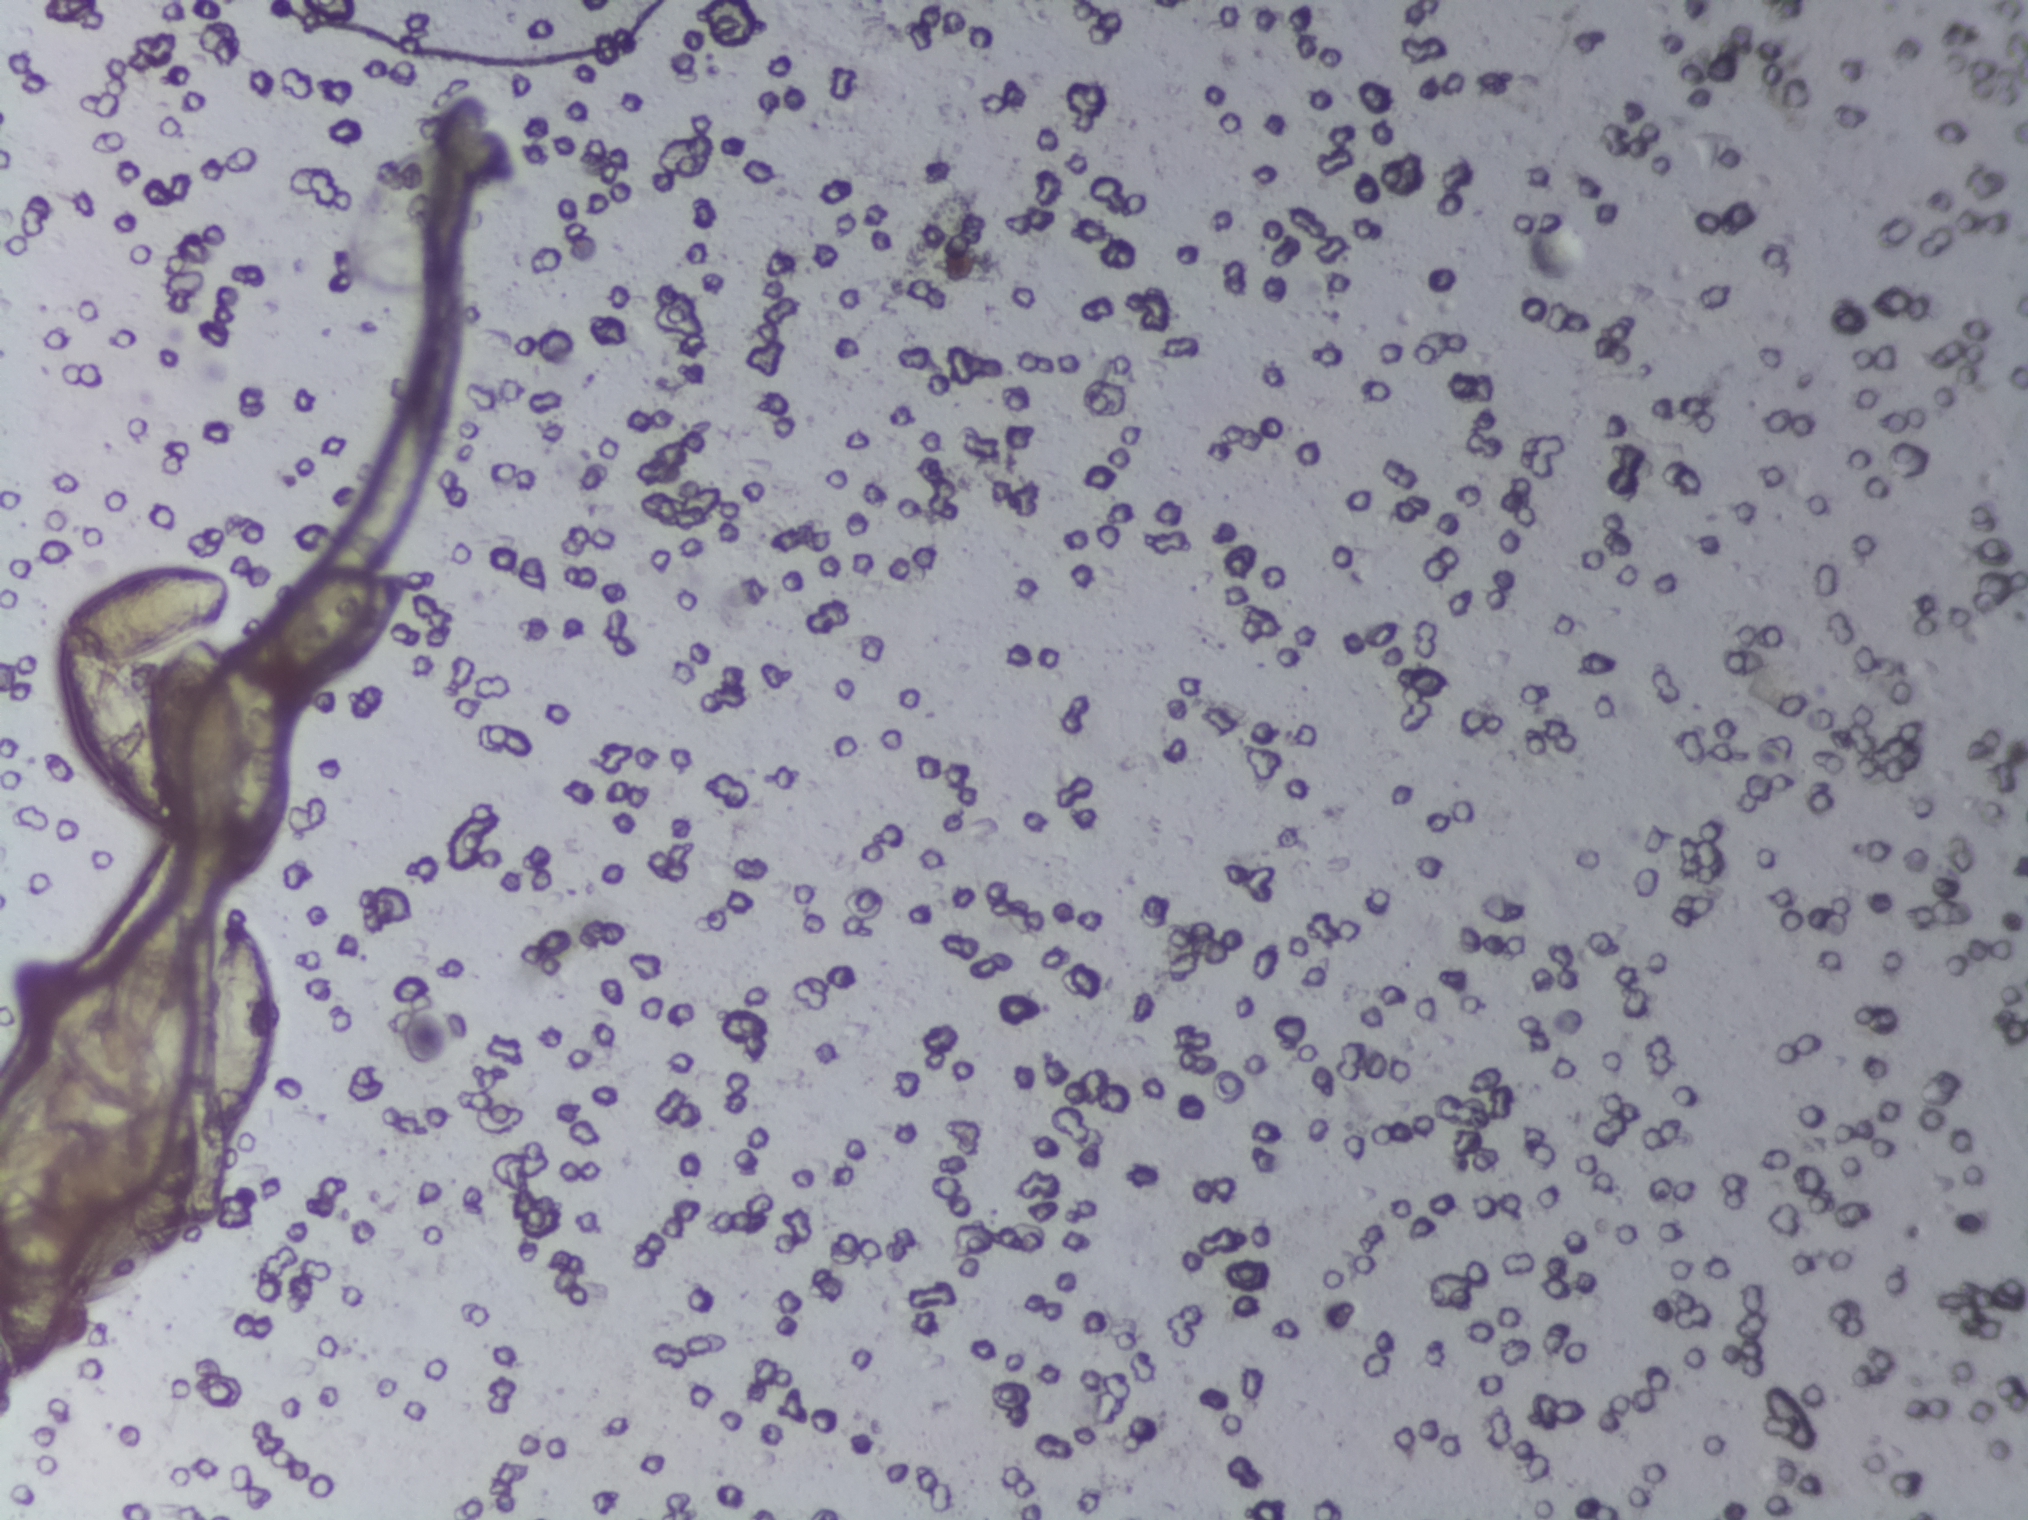
Microscope photograph (4× objective) of a membrane that a urine sample was filtered through. The field of view is about 1.5 mm × 1.1 mm.
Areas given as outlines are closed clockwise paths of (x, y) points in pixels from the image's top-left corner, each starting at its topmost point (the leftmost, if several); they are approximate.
The expert annotation outlines Schistosoma eggs in two areas, left to right: outline (151, 899), (169, 900), (185, 914), (197, 944), (202, 1014), (202, 976), (216, 939), (236, 920), (261, 936), (272, 958), (279, 1005), (272, 1068), (258, 1114), (229, 1146), (228, 1186), (208, 1234), (185, 1229), (166, 1254), (156, 1255), (134, 1238), (124, 1202), (91, 1213), (47, 1213), (66, 1263), (64, 1330), (40, 1387), (28, 1391), (0, 1337), (0, 1135), (46, 1120), (102, 1126), (127, 1113), (98, 1105), (56, 1068), (22, 1014), (15, 960), (65, 963), (107, 984), (105, 960), (116, 930), (129, 910) (eggs clustered together; reaching the left edge of the frame) and outline (158, 564), (221, 570), (227, 604), (201, 632), (222, 647), (245, 635), (281, 588), (312, 568), (416, 577), (410, 599), (365, 662), (320, 683), (279, 685), (295, 737), (294, 786), (272, 862), (246, 887), (229, 882), (212, 849), (187, 851), (166, 824), (140, 818), (95, 773), (66, 710), (60, 623), (91, 594), (92, 585) (eggs clustered together). An outlined area can hold more than one egg. Any one outlined egg may, rarely, be S. mansoni rather than S. haematobium.